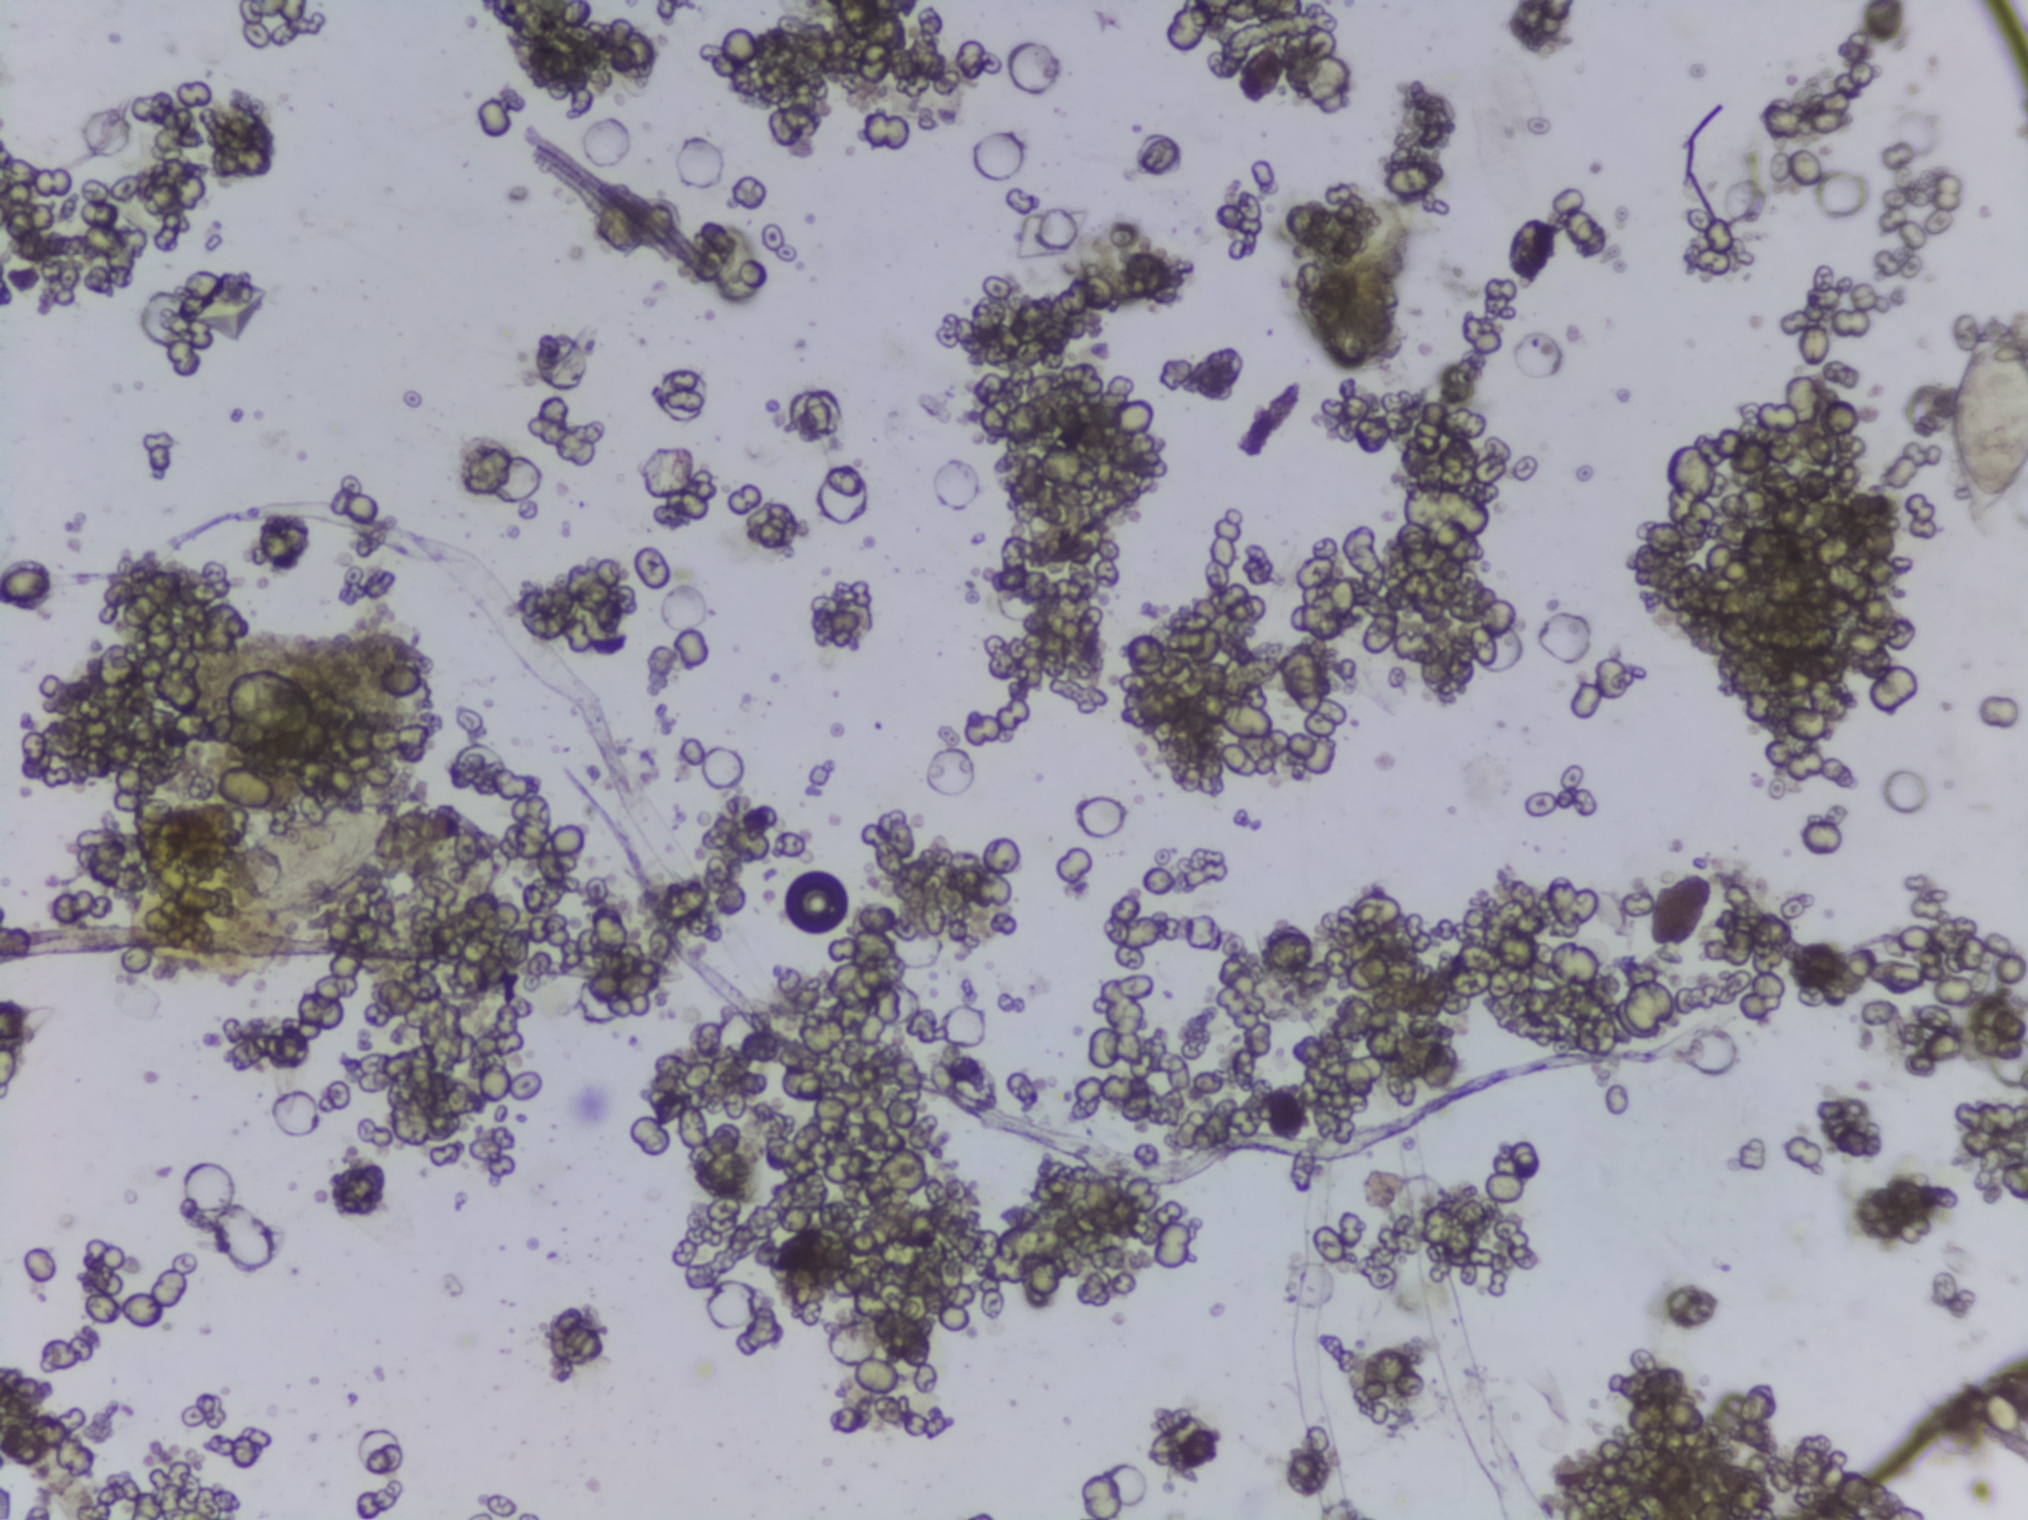
Photomicrograph of a urine filtration membrane, 4× objective. The image covers about 1.5 × 1.1 mm of the membrane.
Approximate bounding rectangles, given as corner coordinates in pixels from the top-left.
Schistosoma eggs are outlined in the expert annotation at (x1=197, y1=794, x2=418, y2=916) and (x1=1946, y1=305, x2=2027, y2=531) (reaching the right edge of the frame) (left to right). A single outlined area may contain several eggs.